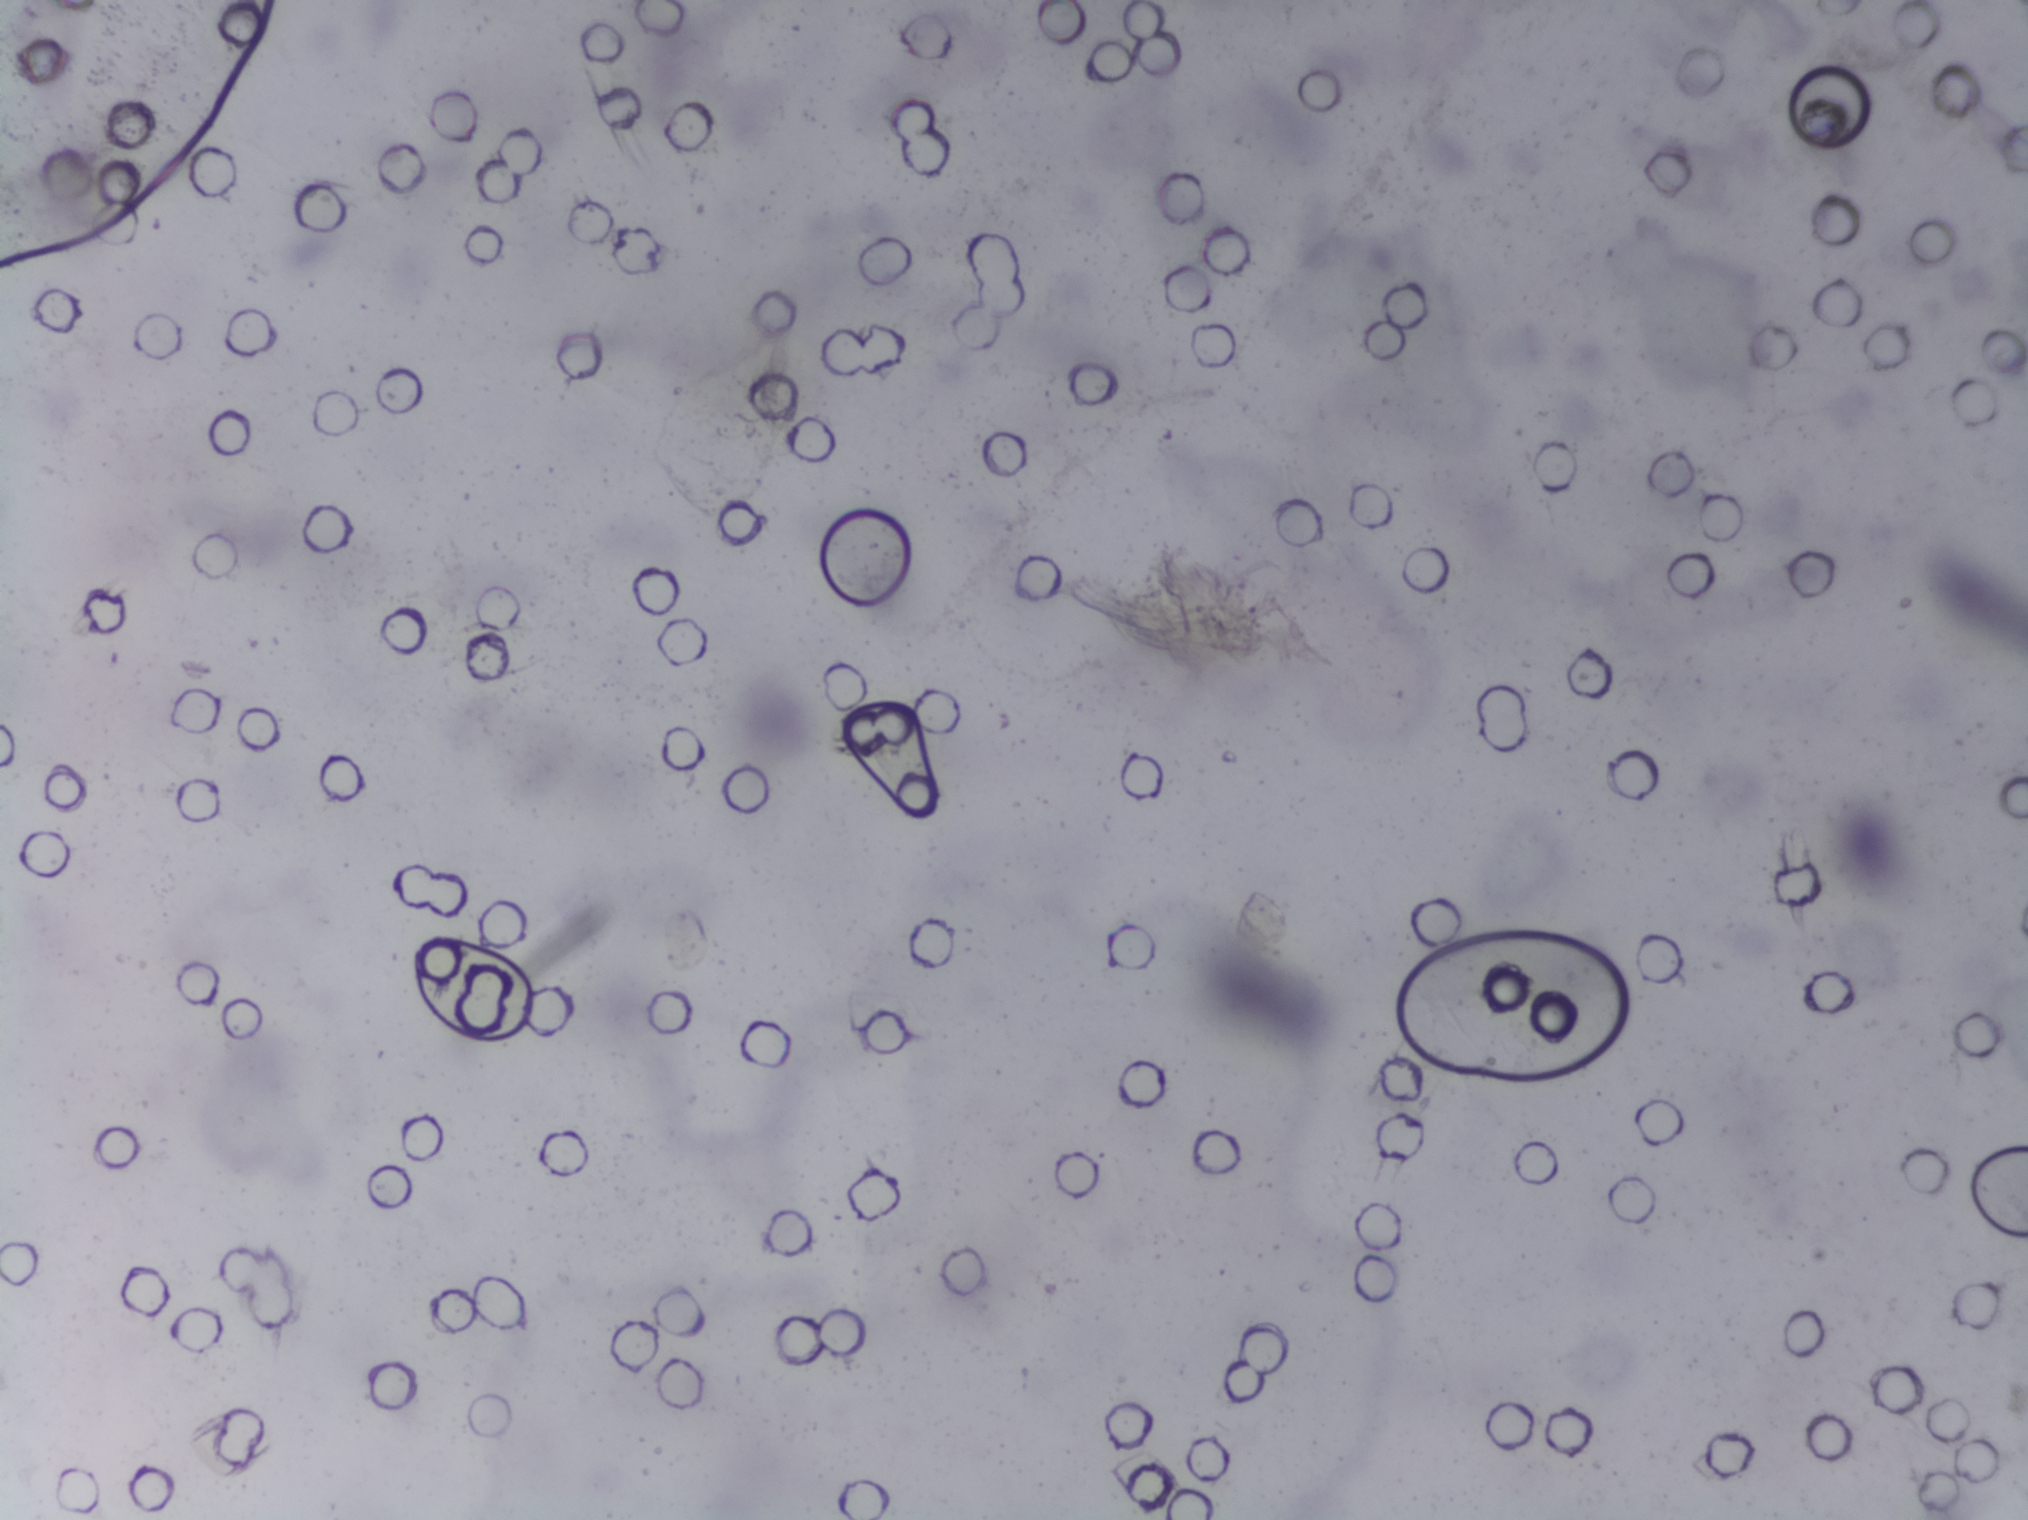
One field of view of a urine filter membrane, 4× objective, 2028 × 1520 pixels.
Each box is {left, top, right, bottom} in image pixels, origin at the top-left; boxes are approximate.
No Schistosoma egg is outlined in this image's expert annotation.